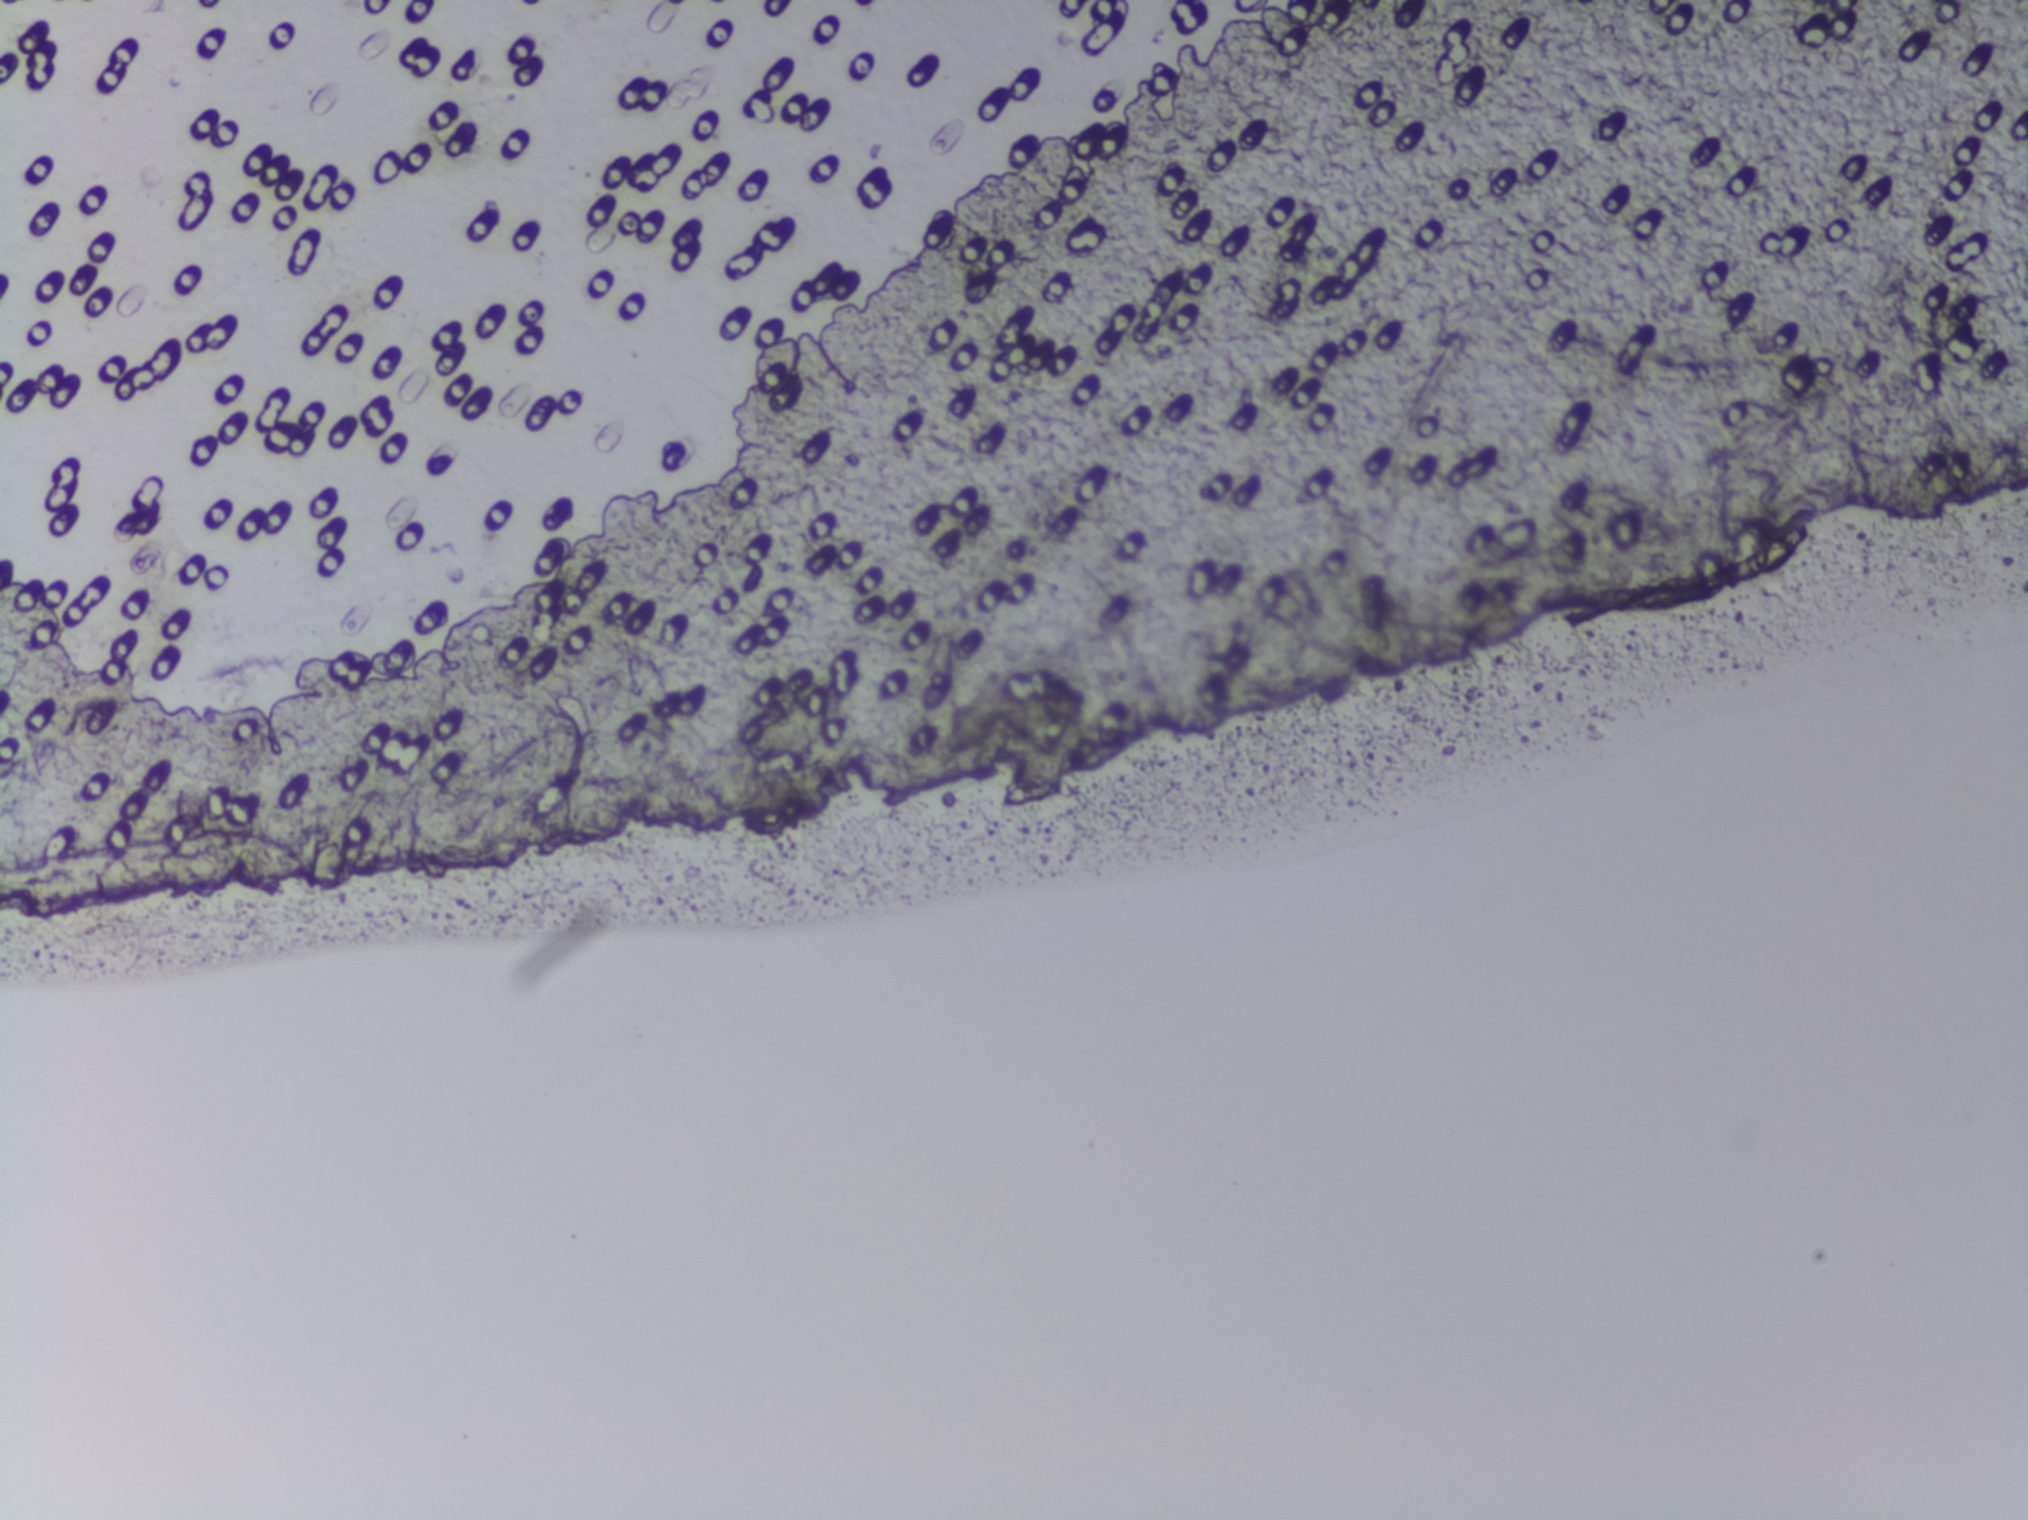
Photograph from an automated digital microscope: urine filter membrane, 4× objective.
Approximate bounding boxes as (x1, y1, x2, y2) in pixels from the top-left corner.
No area of this image was outlined as a Schistosoma egg.